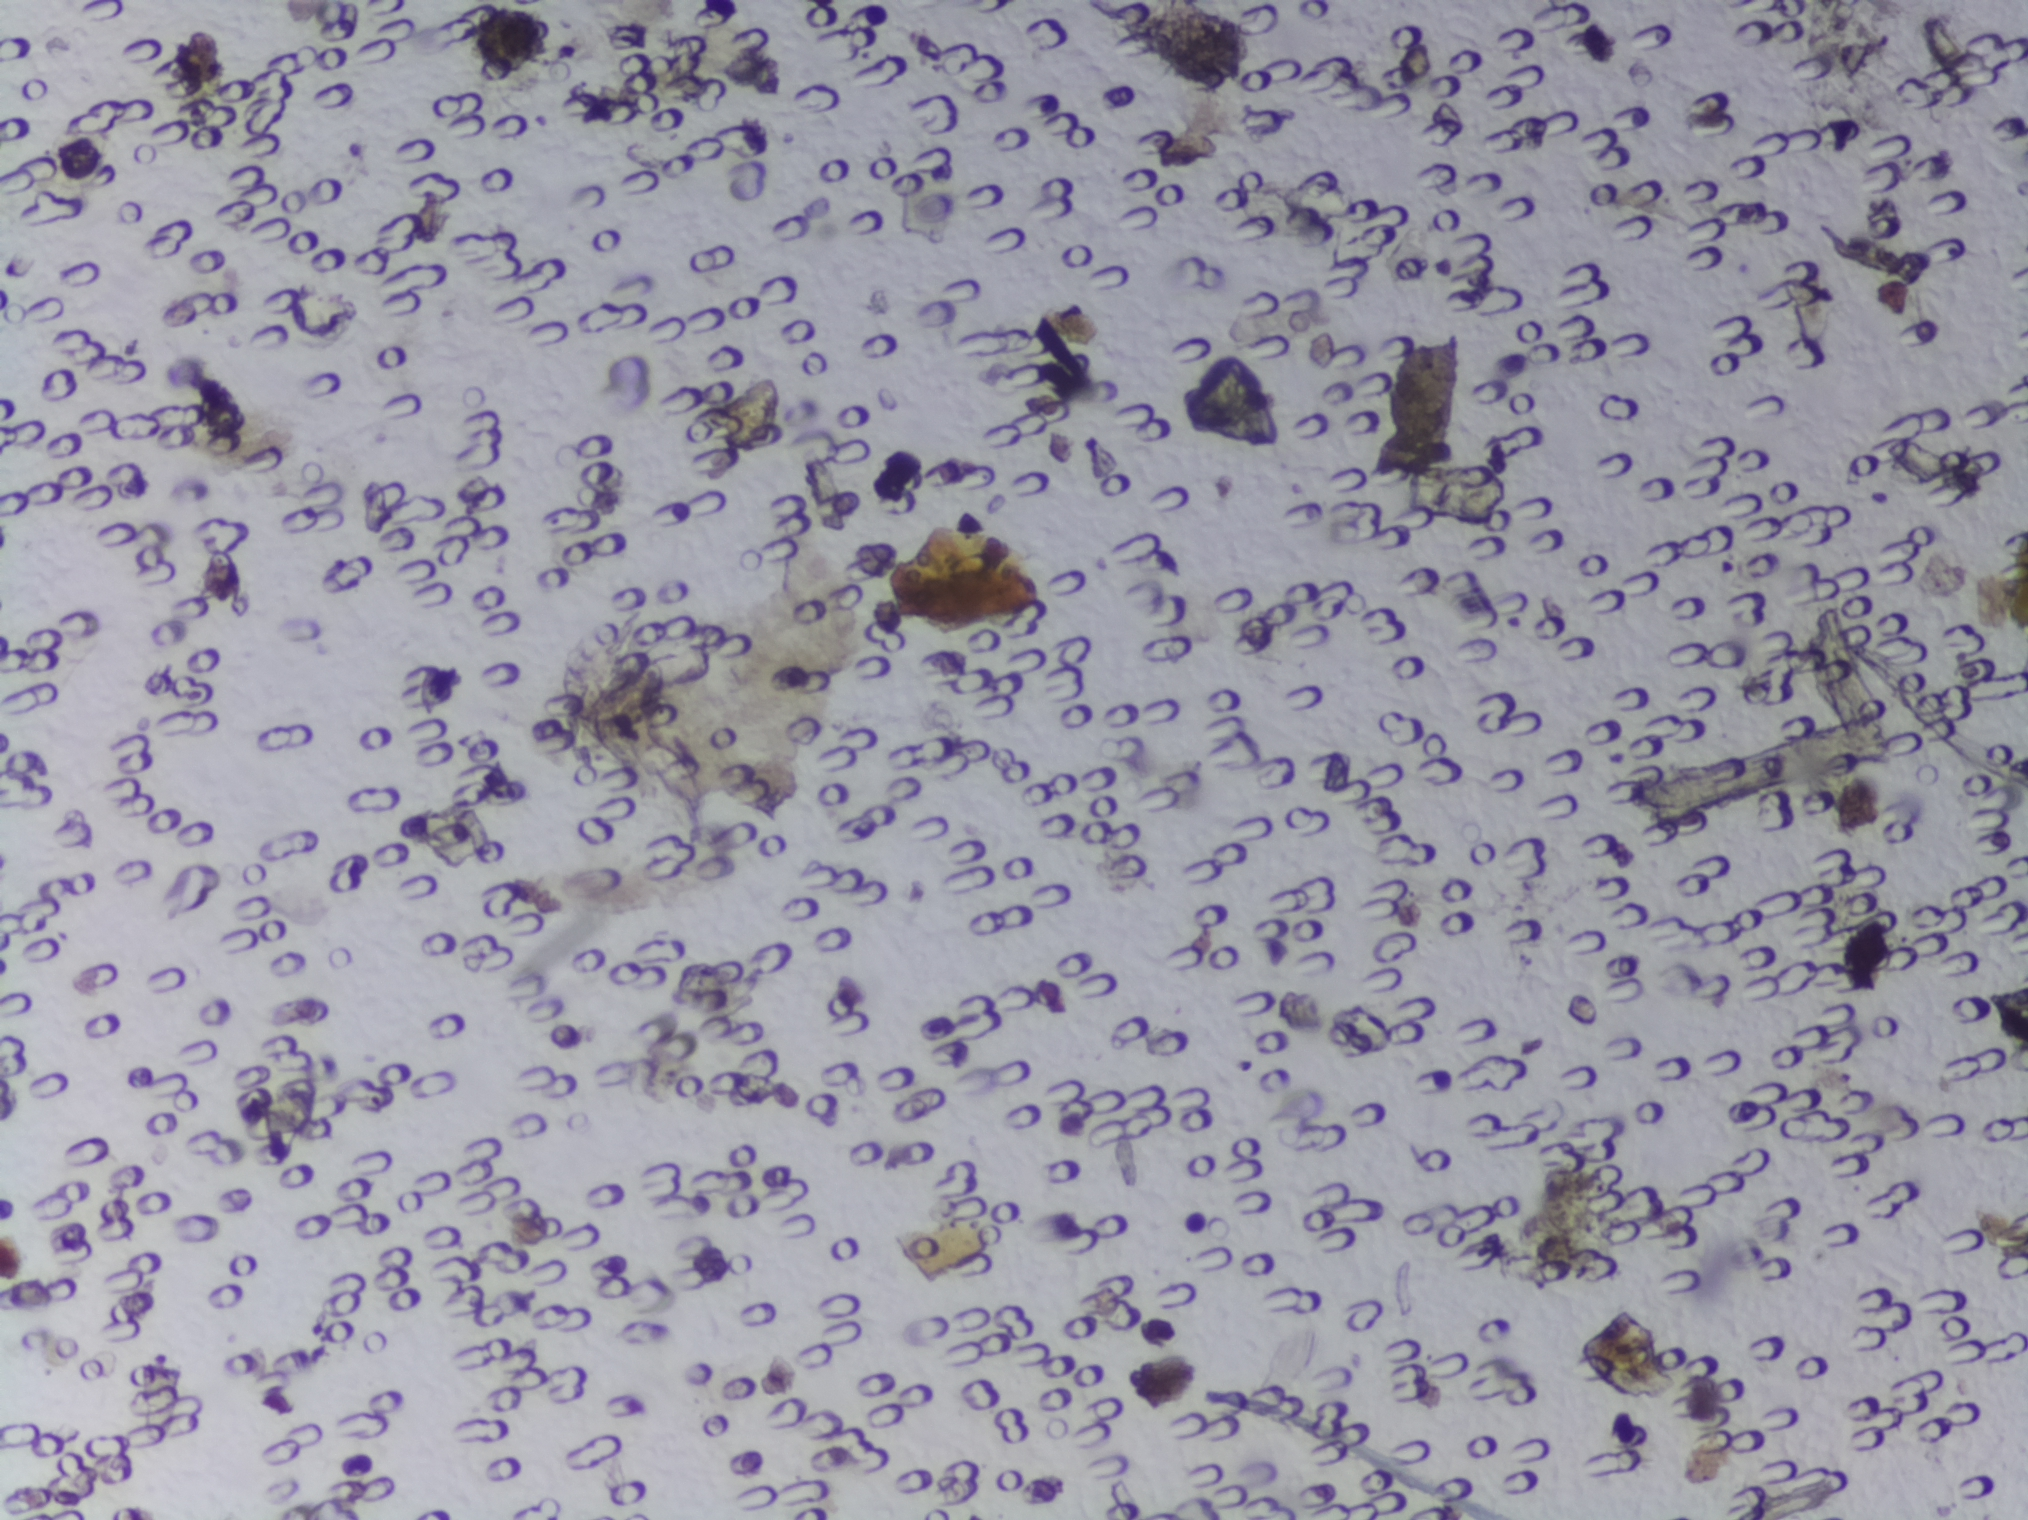
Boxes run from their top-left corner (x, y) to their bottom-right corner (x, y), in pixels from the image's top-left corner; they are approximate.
Schistosoma eggs: none outlined.
Photograph from an automated digital microscope: urine filter membrane, 4× objective.